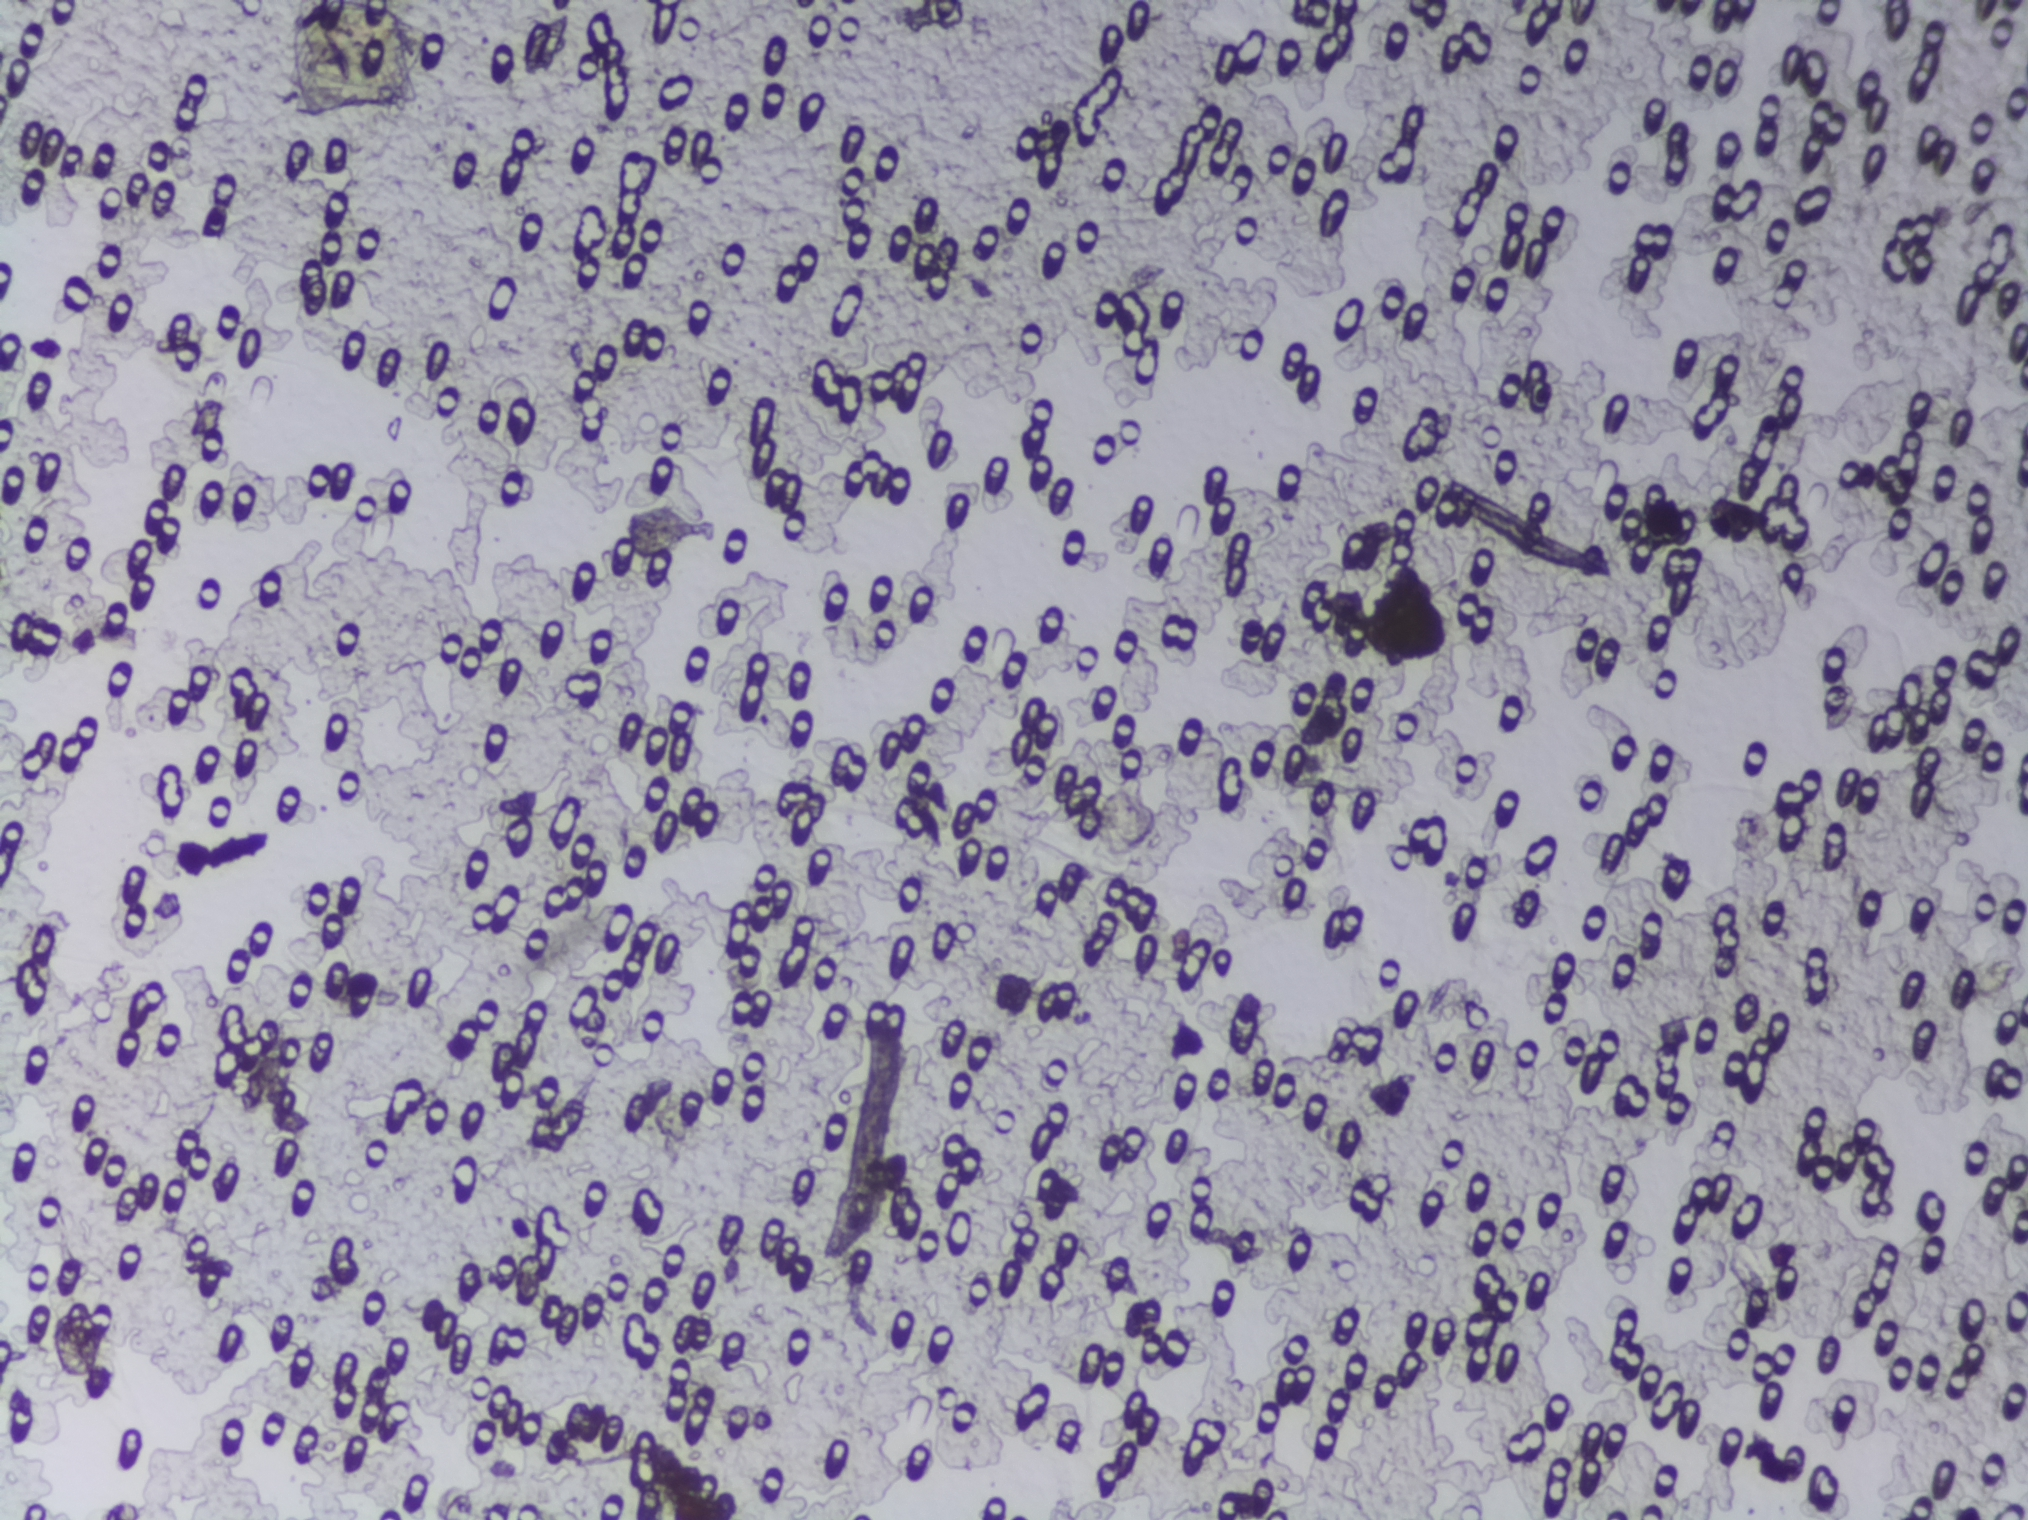
Photograph from an automated digital microscope: urine filter membrane, 4× objective.
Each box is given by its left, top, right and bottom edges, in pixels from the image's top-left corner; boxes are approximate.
Schistosoma eggs: none outlined.